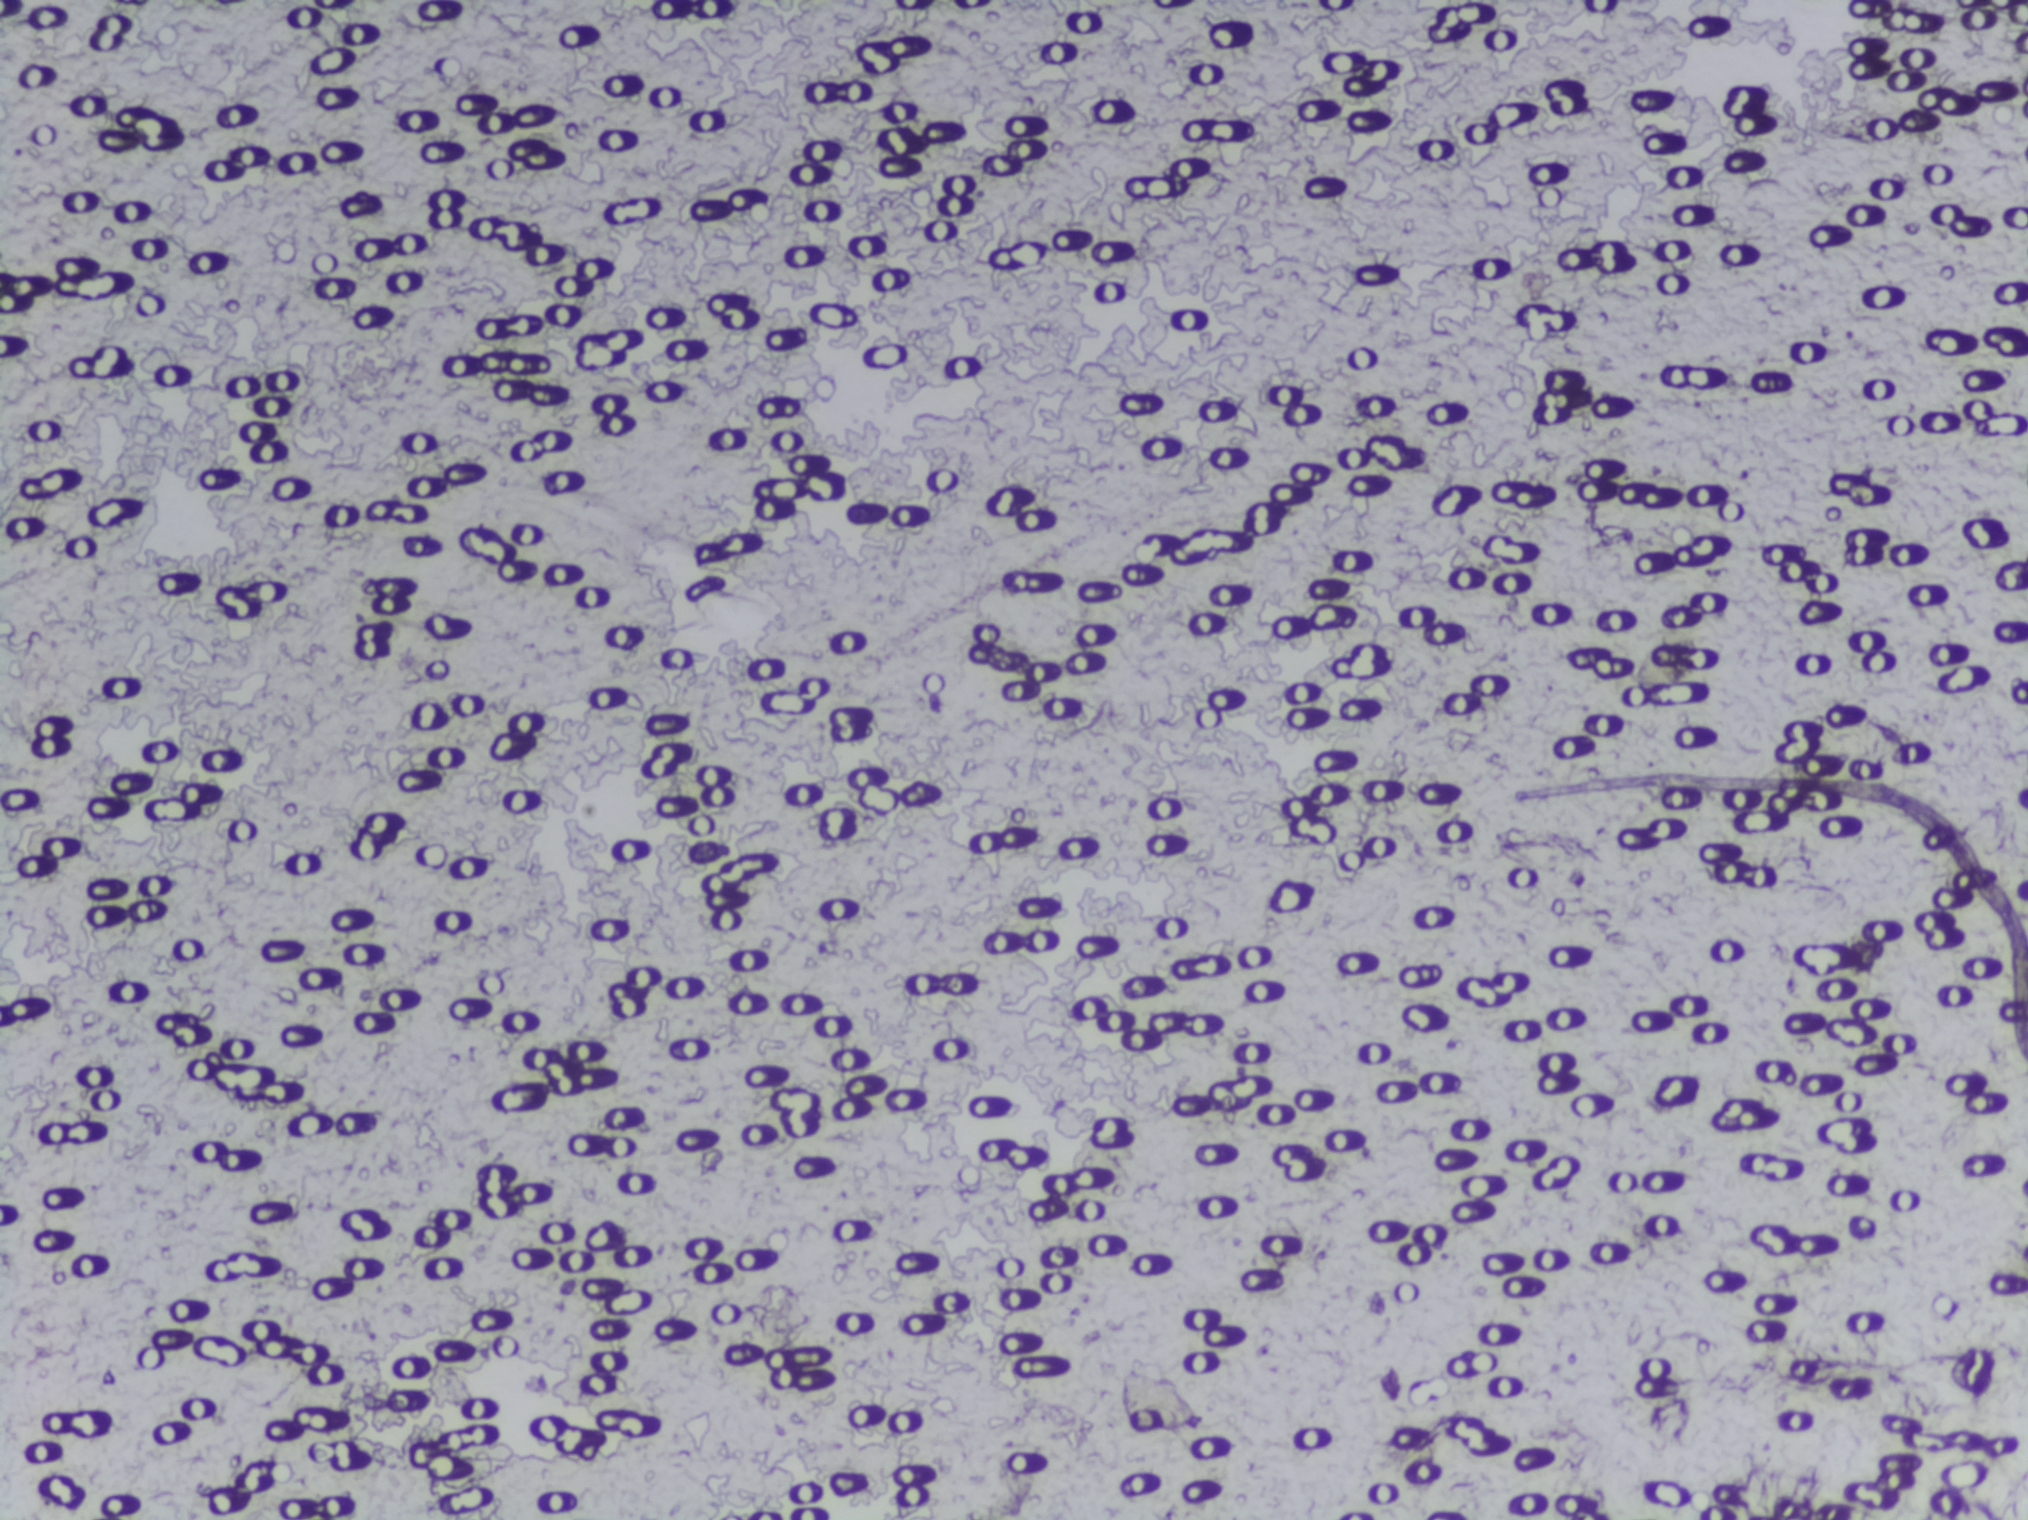
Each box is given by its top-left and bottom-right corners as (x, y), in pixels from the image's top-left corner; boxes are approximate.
Schistosoma eggs: none outlined.
Photograph from an automated digital microscope: urine filter membrane, 4× objective.